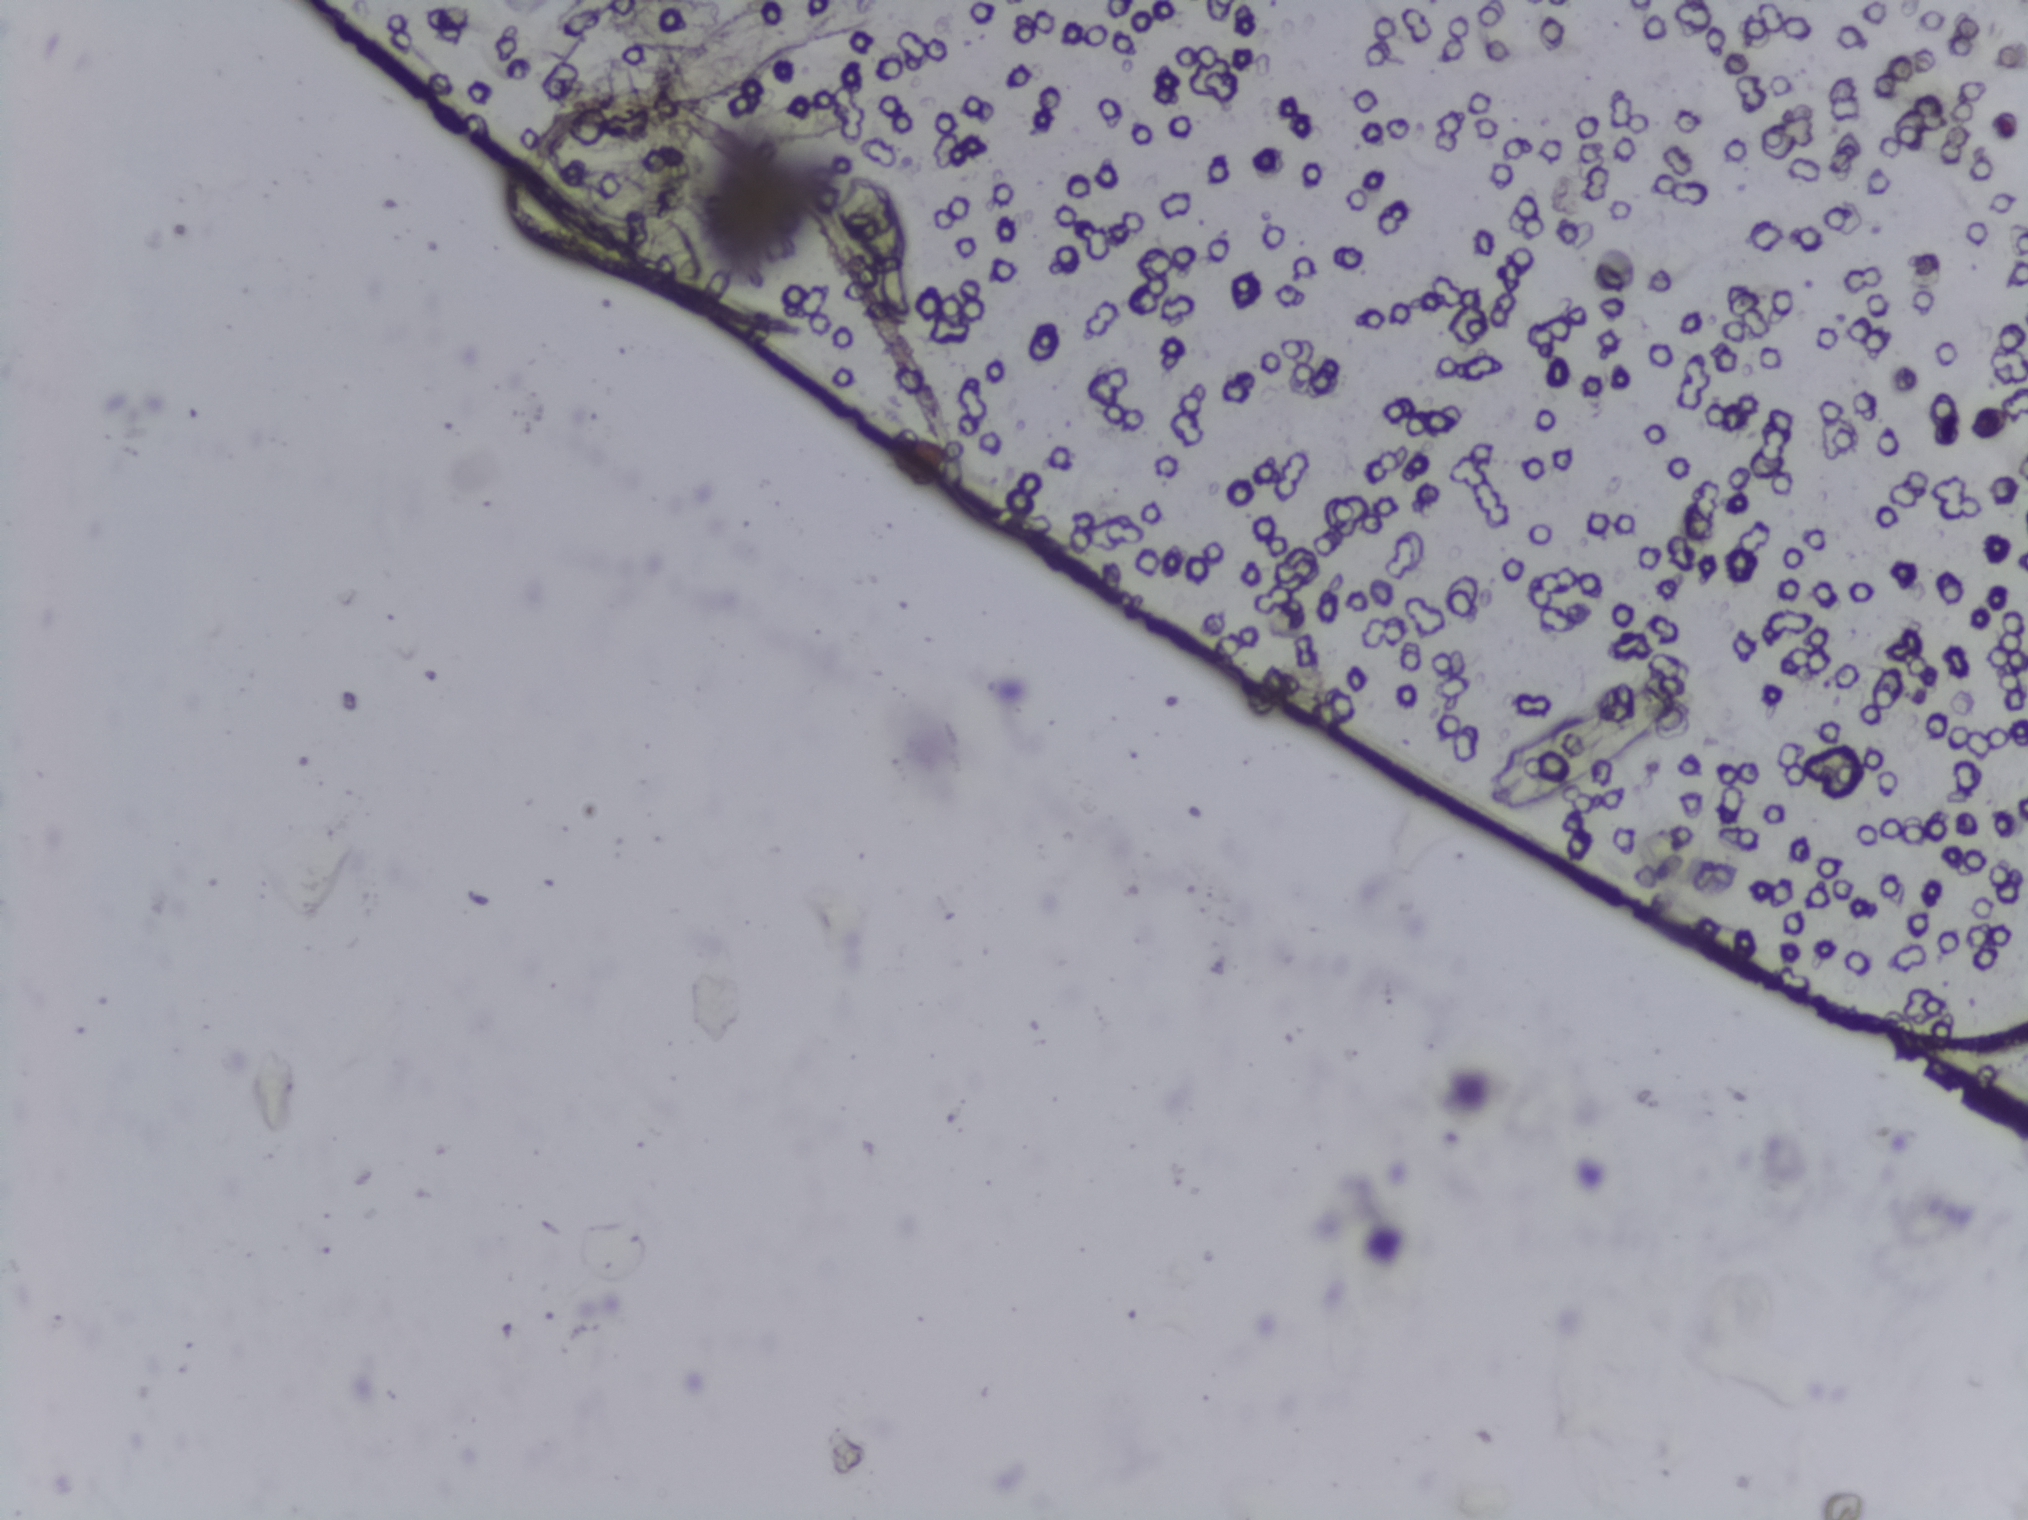
Photograph from an automated digital microscope: urine filter membrane, 4× objective.
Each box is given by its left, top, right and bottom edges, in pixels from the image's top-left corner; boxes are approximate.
The expert annotation outlines no Schistosoma egg in this image.